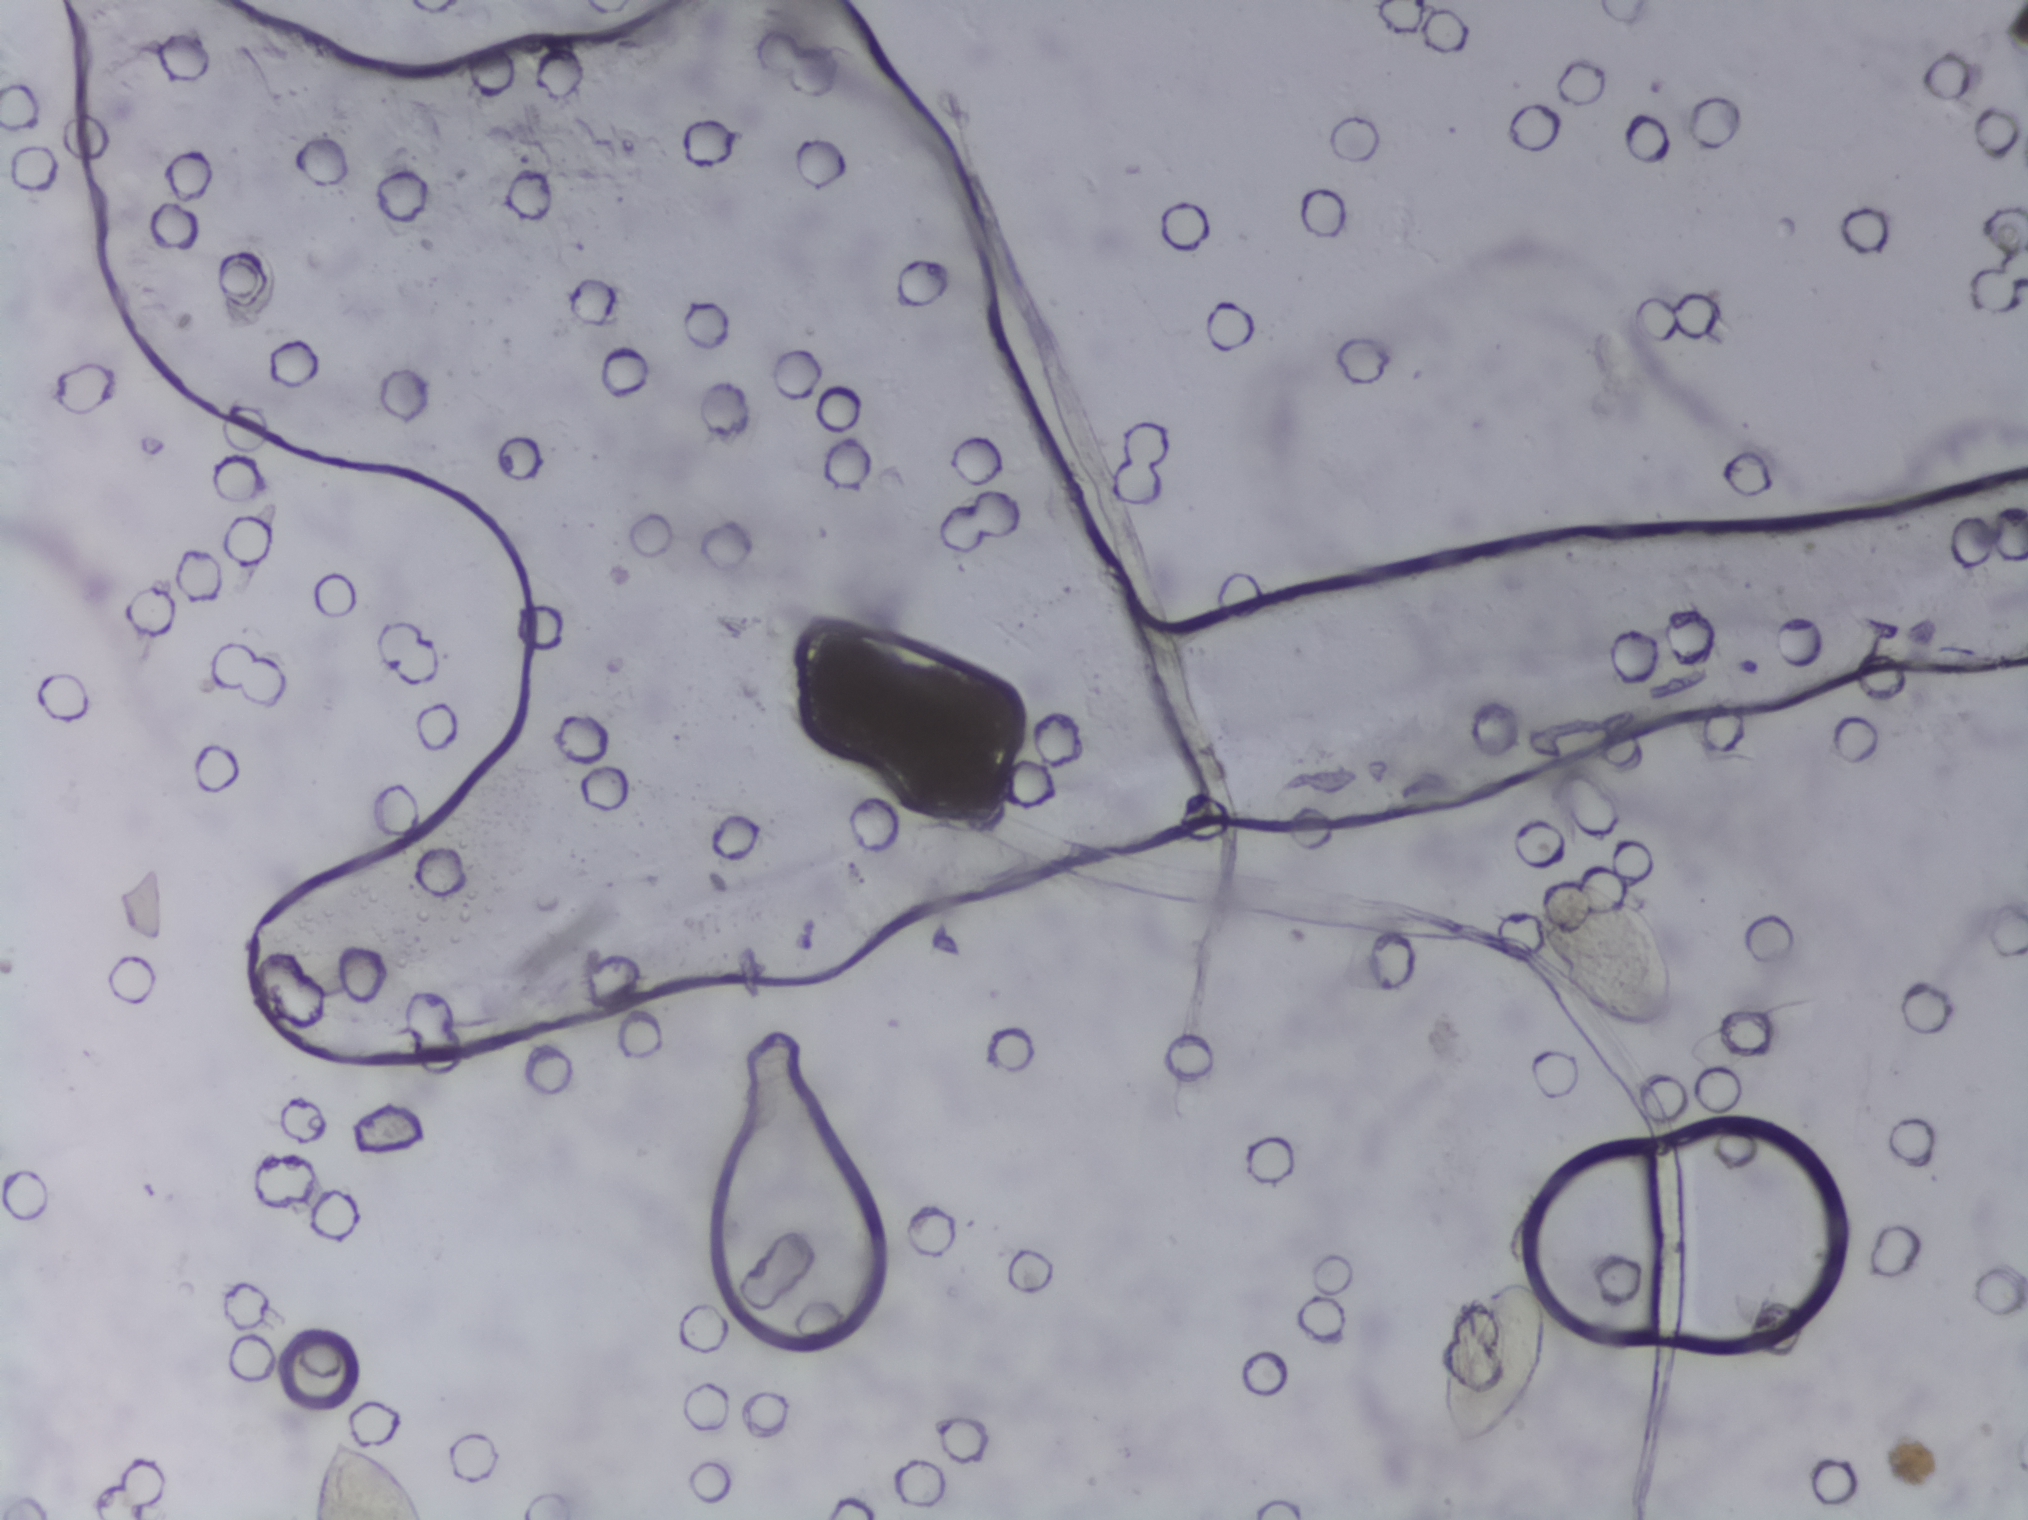
One field of view of a urine filter membrane, 4× objective, 2028 × 1520 pixels.
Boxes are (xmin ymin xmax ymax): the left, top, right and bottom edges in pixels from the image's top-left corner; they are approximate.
Schistosoma eggs, outlined areas: (xmin=307 ymin=1438 xmax=426 ymax=1519) (reaching the bottom edge of the frame); (xmin=1436 ymin=1276 xmax=1559 ymax=1449); (xmin=1522 ymin=870 xmax=1685 ymax=1039). An outlined area can hold more than one egg. Any one outlined egg may, rarely, be S. mansoni rather than S. haematobium.